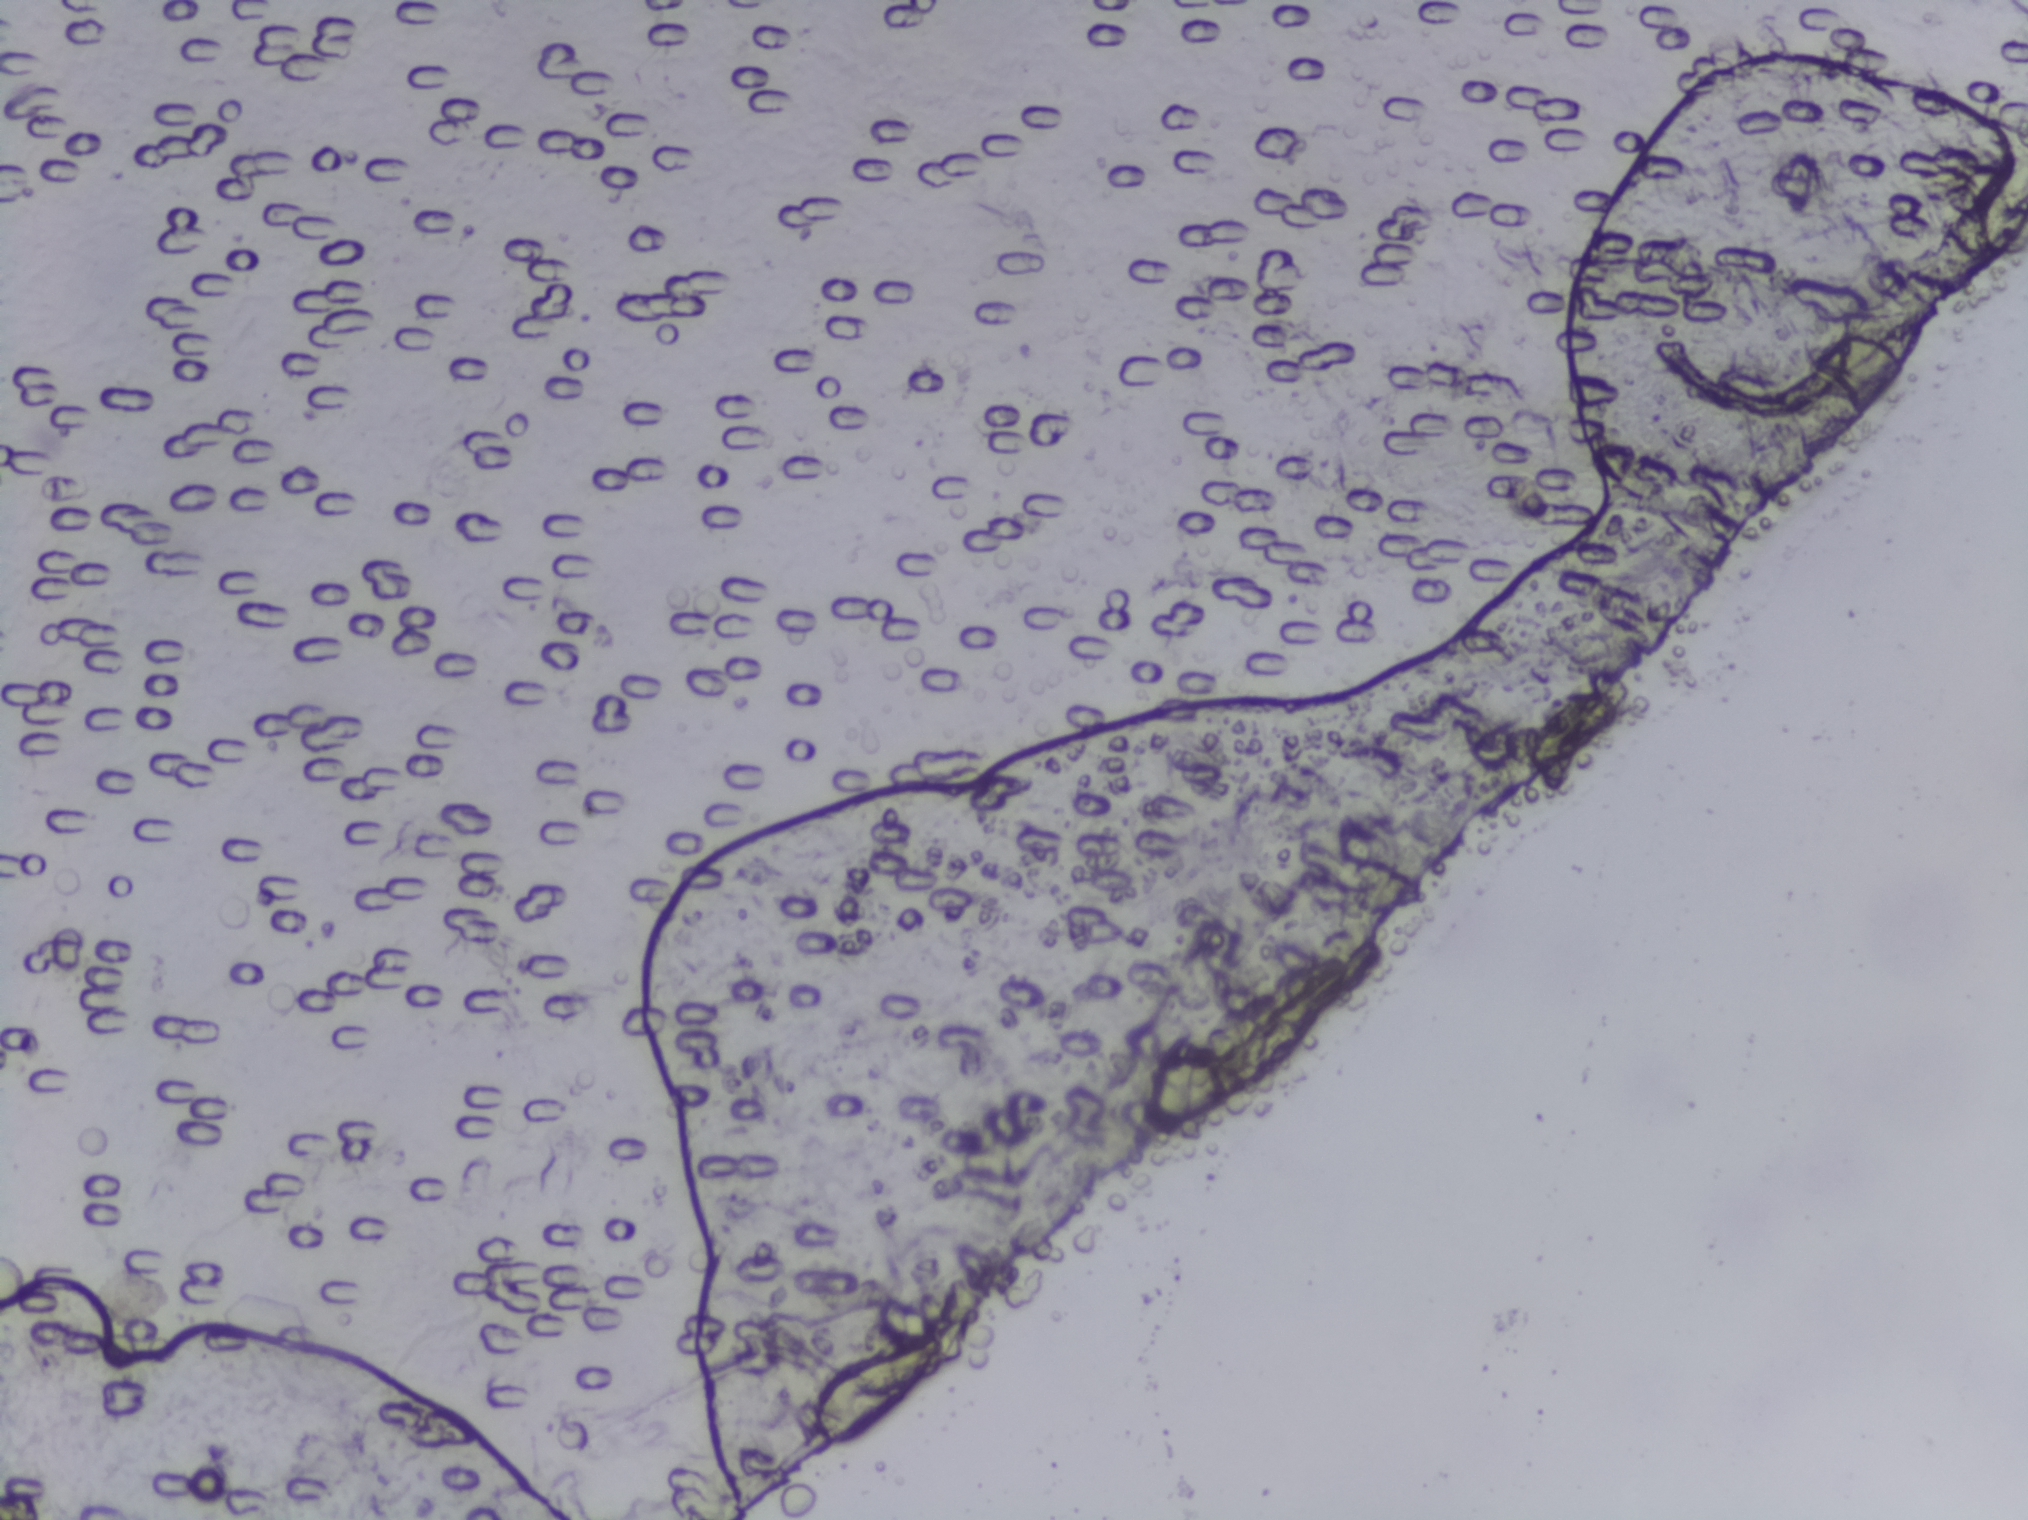
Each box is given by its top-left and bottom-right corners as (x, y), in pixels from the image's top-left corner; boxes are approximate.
Schistosoma eggs: none outlined.
Photograph from an automated digital microscope: urine filter membrane, 4× objective. The image covers about 1.5 × 1.1 mm of the membrane.